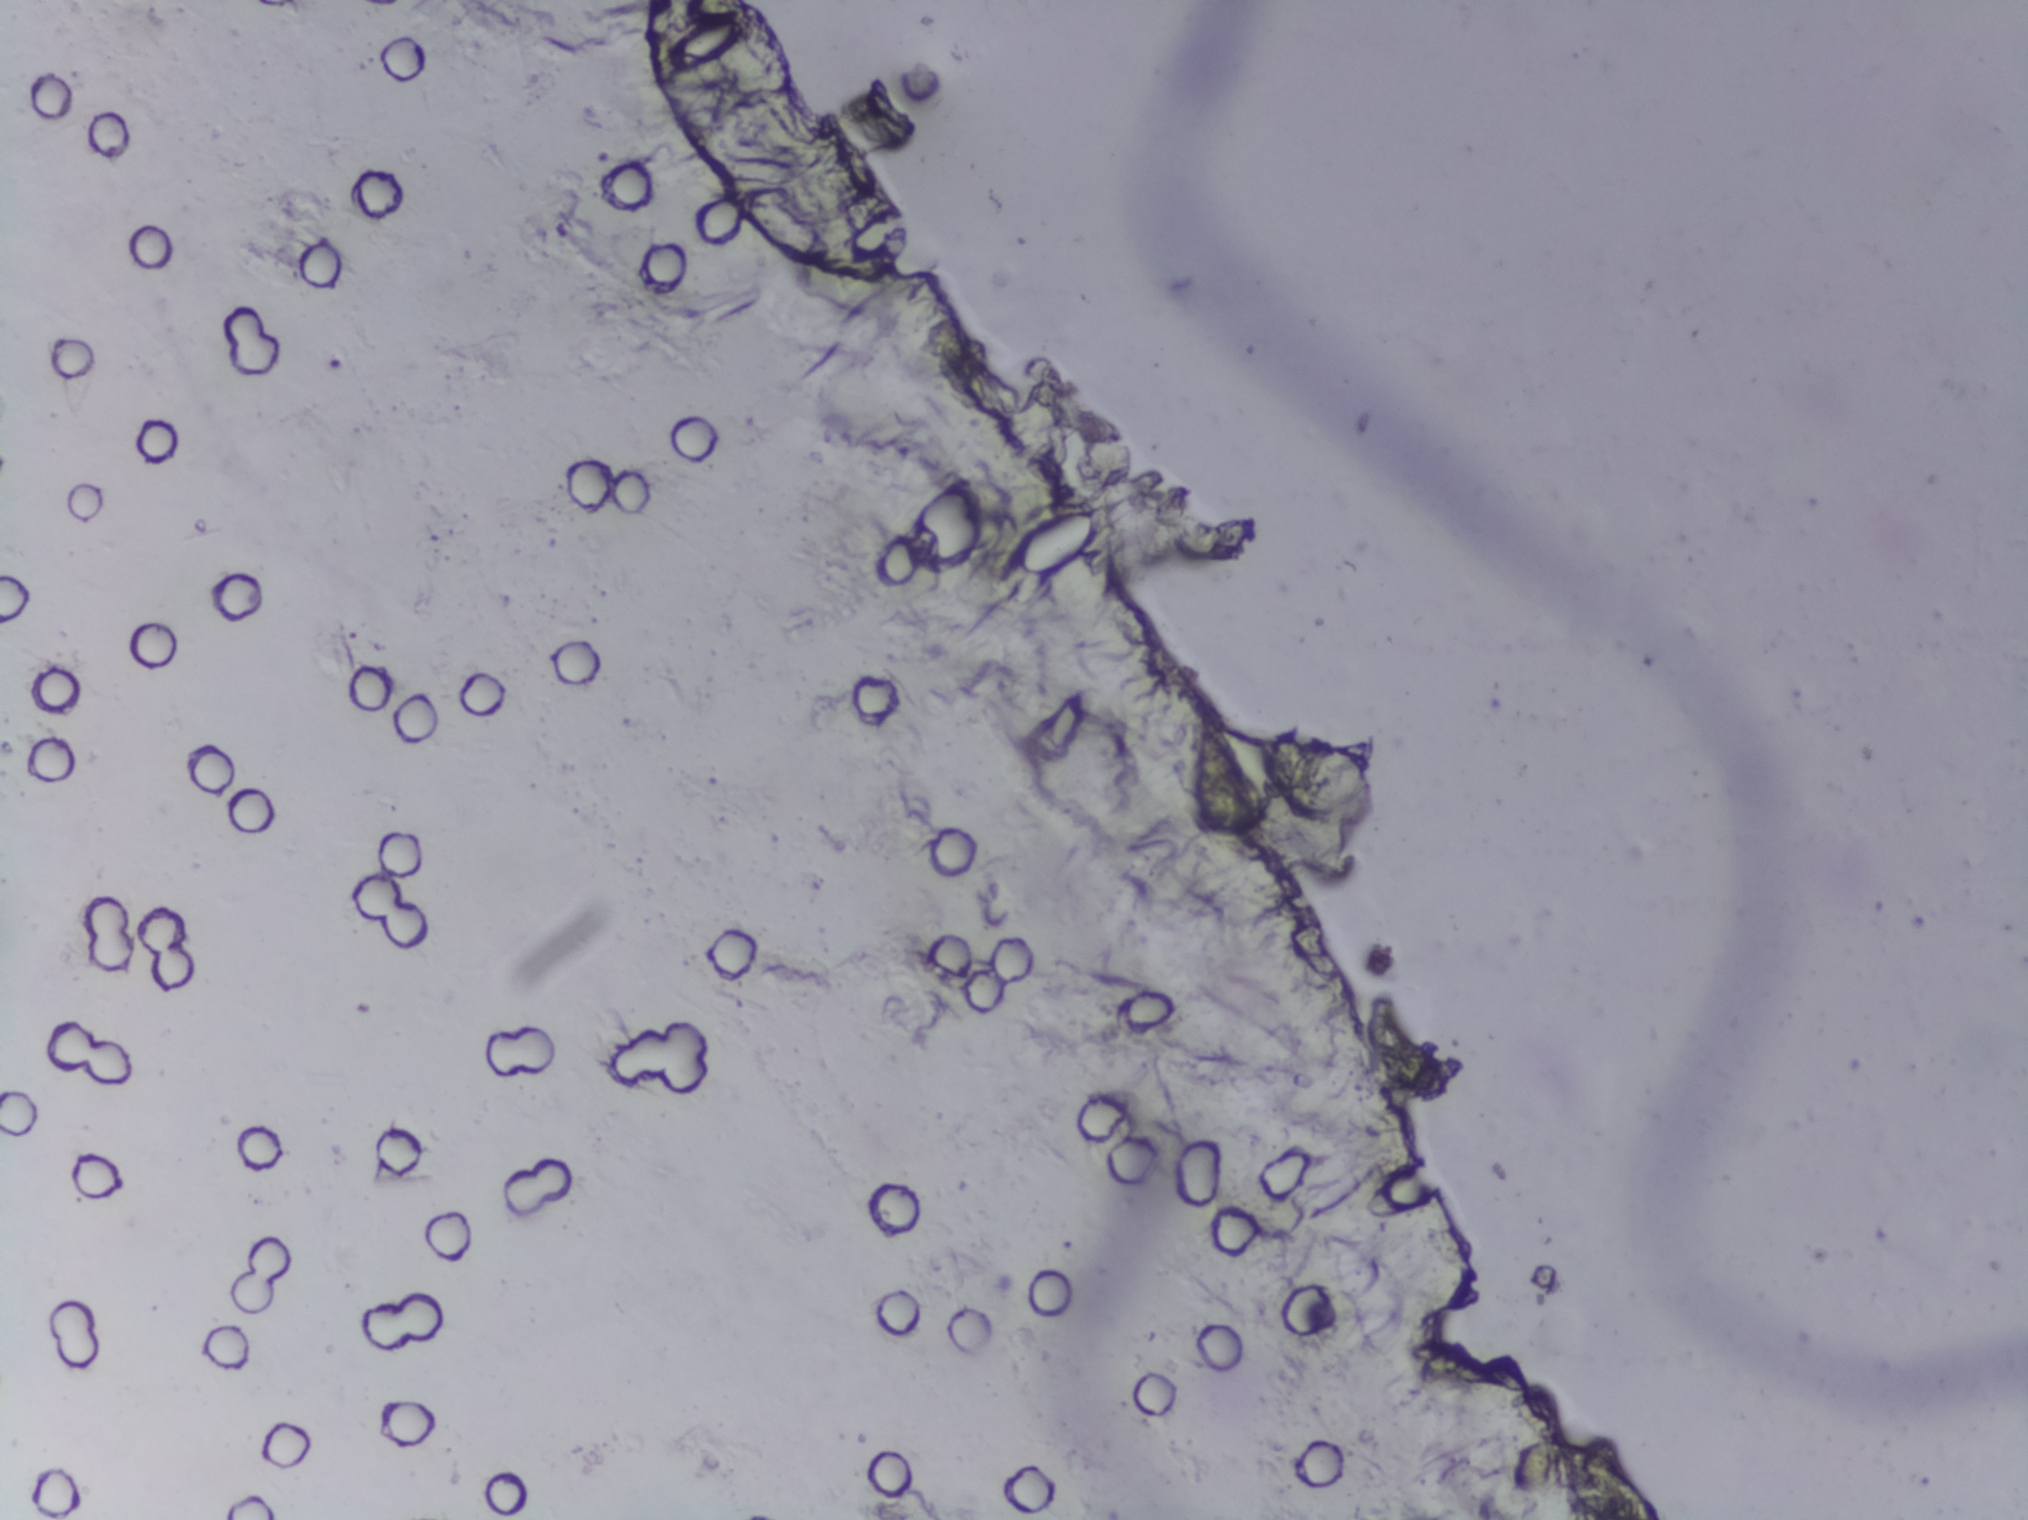
Microscope photograph (4× objective) of a membrane that a urine sample was filtered through. Field of view: about 1.5 mm wide and 1.1 mm high.
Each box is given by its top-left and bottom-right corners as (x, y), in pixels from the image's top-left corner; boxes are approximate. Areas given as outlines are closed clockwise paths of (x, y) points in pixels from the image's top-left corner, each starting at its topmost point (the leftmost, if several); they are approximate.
The expert annotation outlines no Schistosoma egg in this image.